Photograph from an automated digital microscope: urine filter membrane, 4× objective.
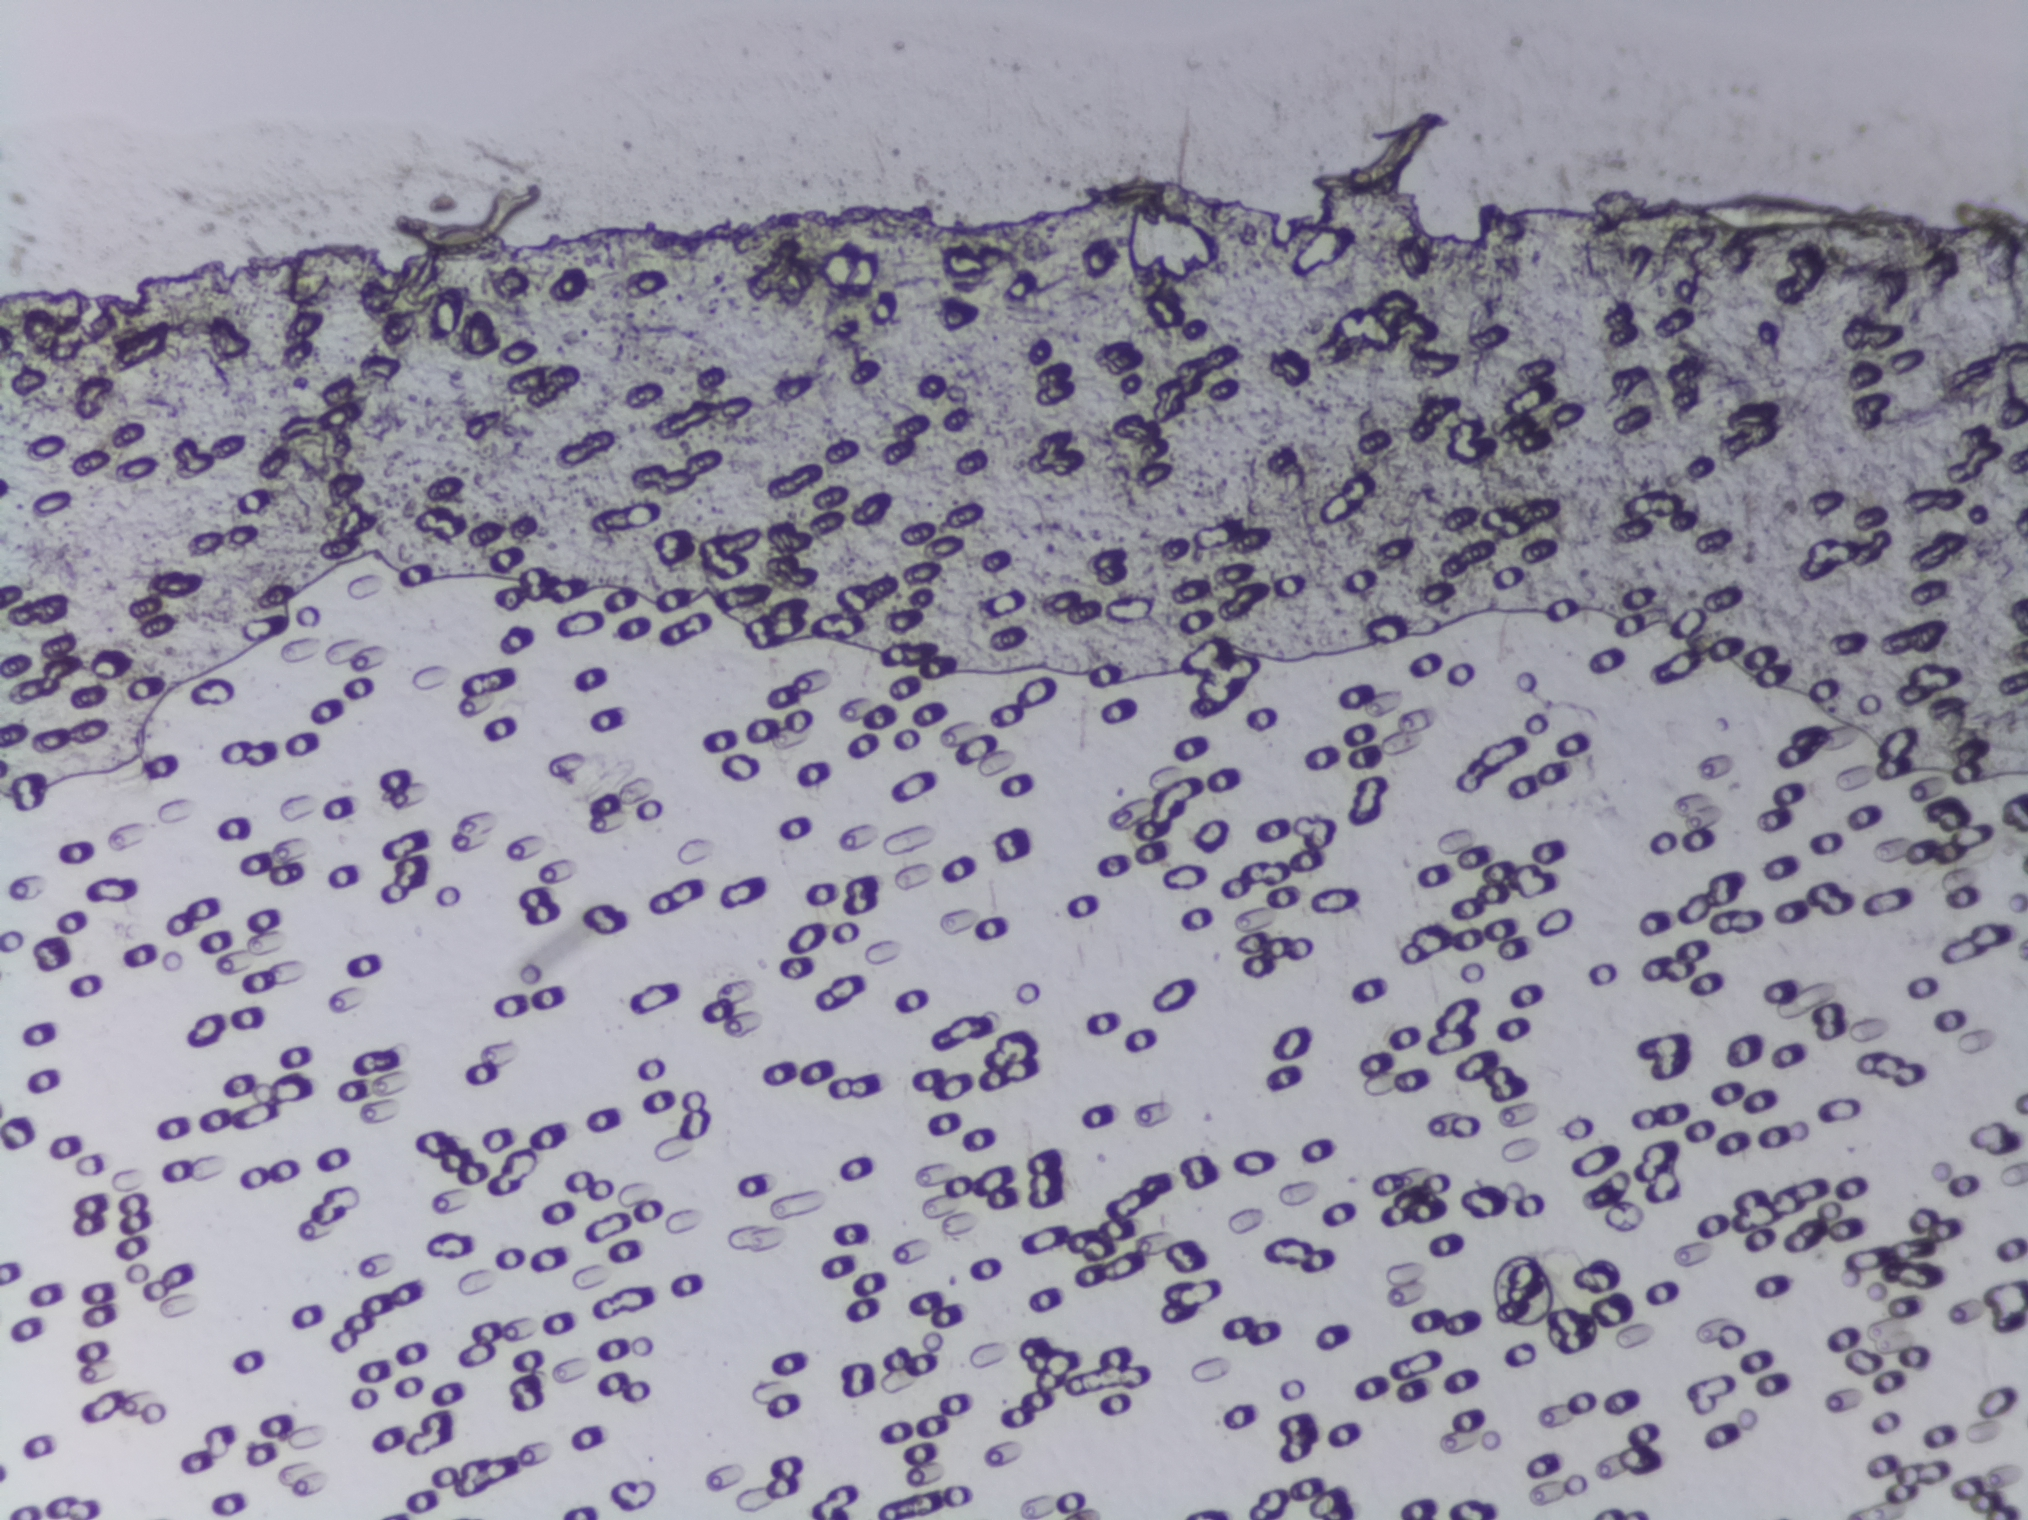
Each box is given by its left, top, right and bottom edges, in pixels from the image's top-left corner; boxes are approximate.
Schistosoma eggs: none outlined.